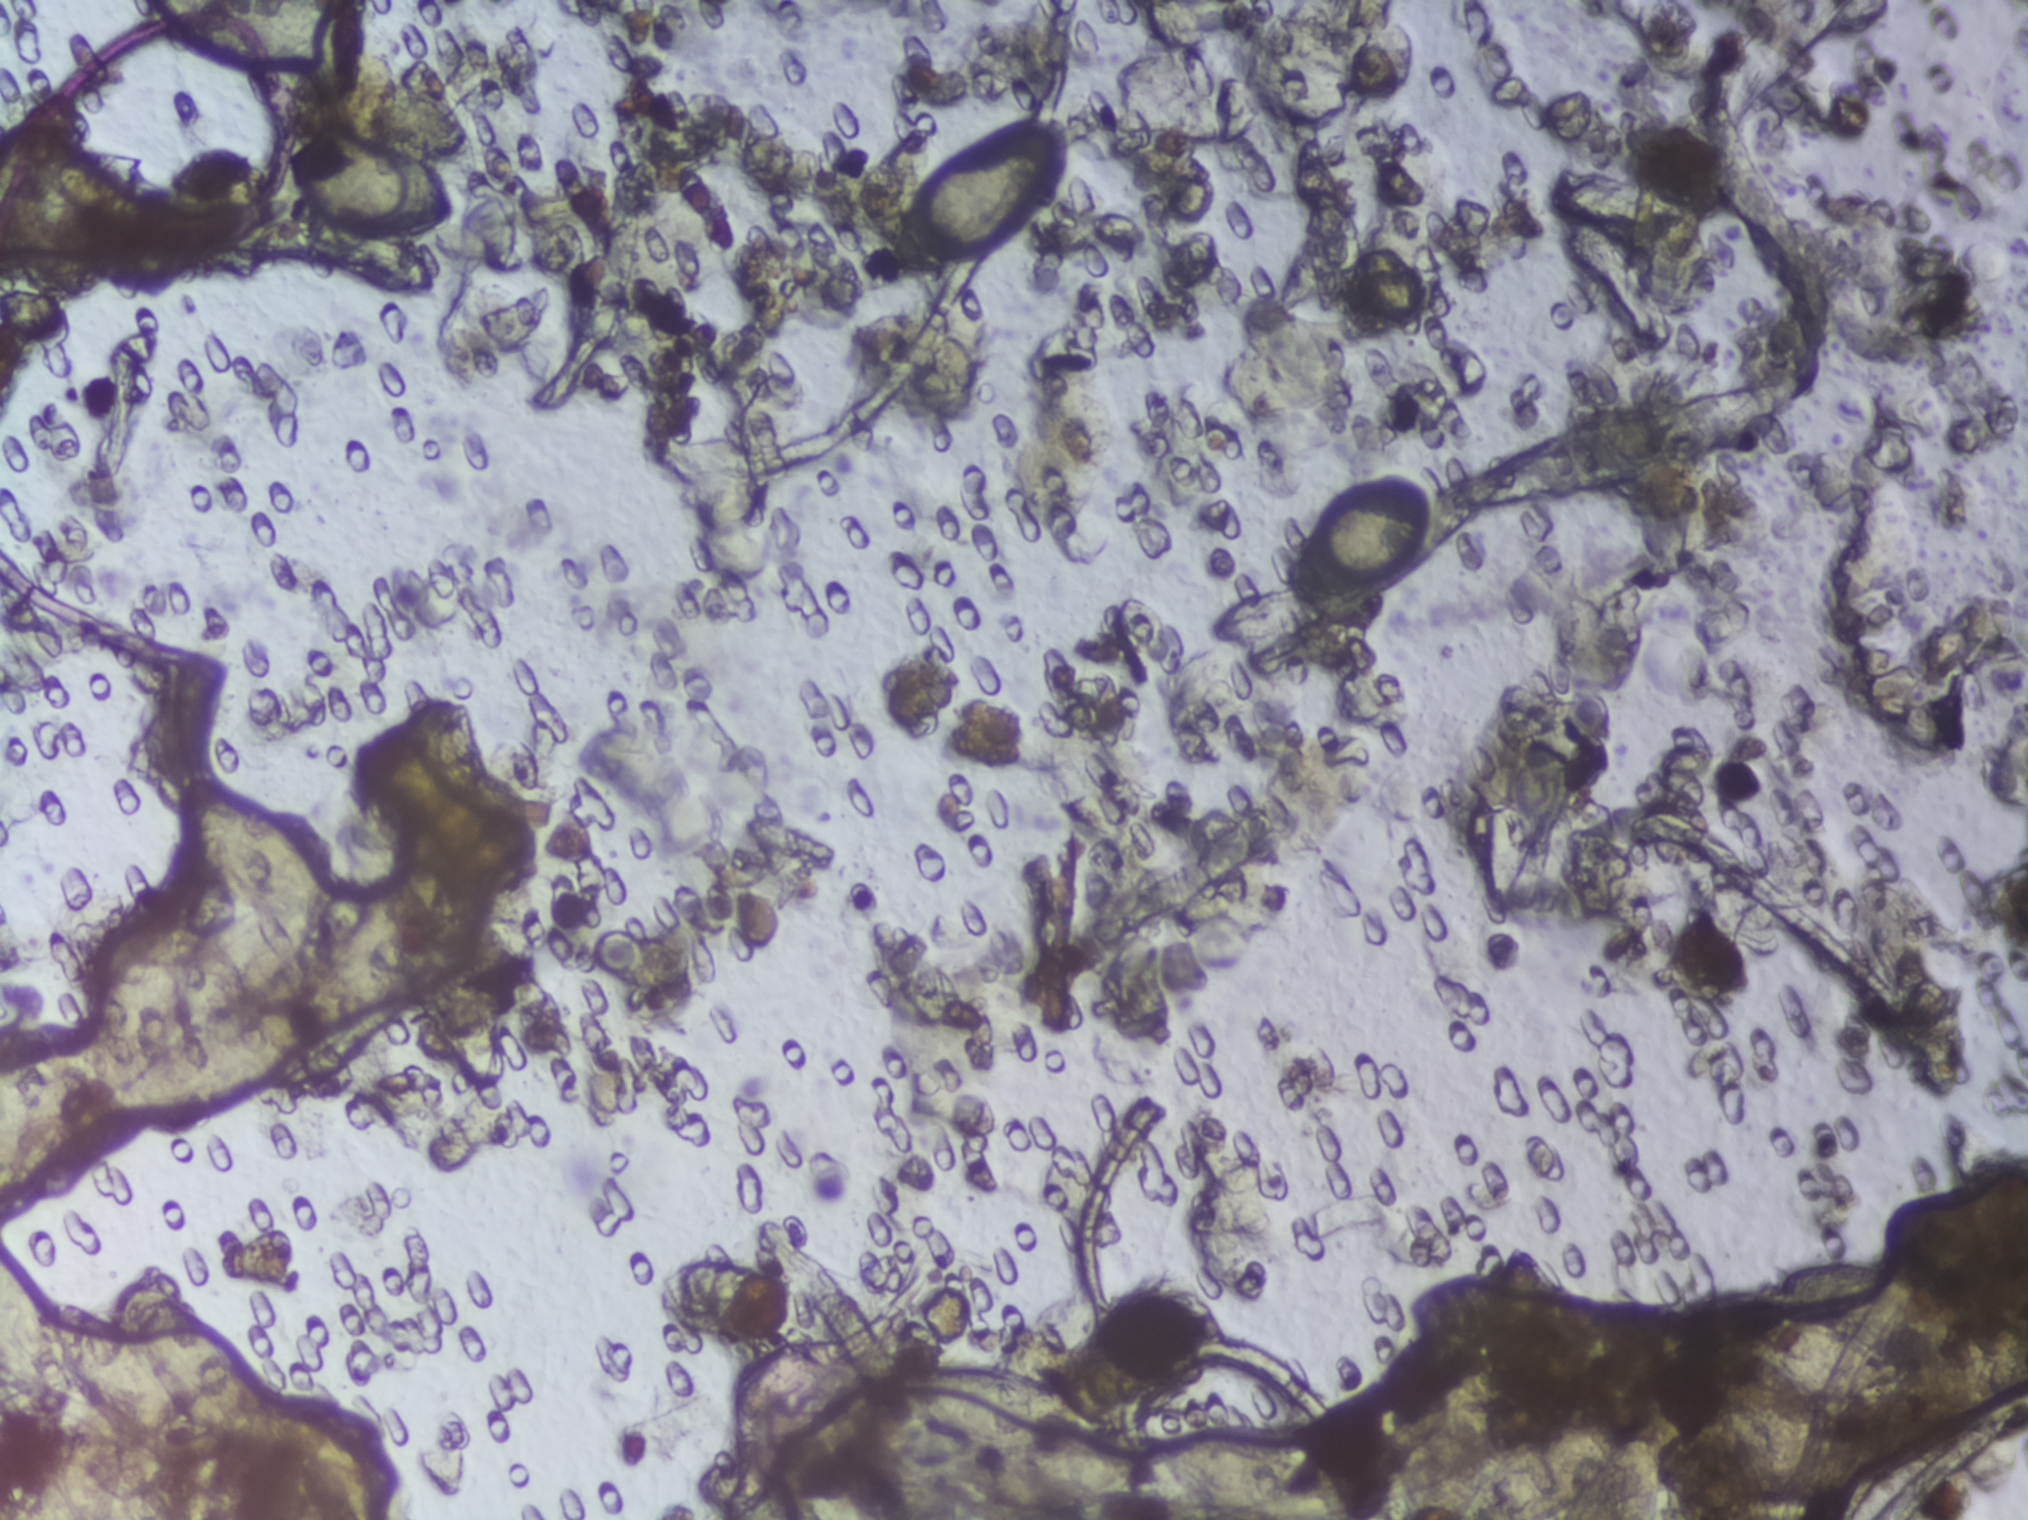
One field of view of a urine filter membrane, 4× objective, 2028 × 1520 pixels. The image covers about 1.5 × 1.1 mm of the membrane.
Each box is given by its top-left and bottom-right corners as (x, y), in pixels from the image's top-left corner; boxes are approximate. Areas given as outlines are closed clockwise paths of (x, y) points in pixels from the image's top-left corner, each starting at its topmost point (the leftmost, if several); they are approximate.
Outlined Schistosoma egg areas, left to right:
1. box top-left (8, 159), bottom-right (97, 293)
2. box top-left (0, 1246), bottom-right (259, 1519) (reaching the left and bottom edges of the frame)
3. box top-left (153, 0), bottom-right (333, 69) (reaching the top edge of the frame)
4. outline (191, 778), (215, 781), (267, 807), (318, 851), (331, 891), (331, 907), (315, 916), (319, 937), (368, 888), (407, 871), (441, 873), (452, 881), (455, 909), (407, 1002), (349, 1029), (323, 1032), (271, 1089), (247, 1102), (191, 1120), (148, 1123), (128, 1119), (89, 1092), (89, 1004), (110, 954), (127, 921), (157, 896), (185, 900), (196, 931), (252, 904), (221, 884), (189, 845), (179, 791) (a cluster of eggs)
5. box top-left (279, 74), bottom-right (475, 235)
6. box top-left (882, 114), bottom-right (1073, 277)
7. box top-left (902, 1359), bottom-right (1322, 1513)
8. box top-left (1287, 473), bottom-right (1435, 603)
9. outline (1520, 1240), (1539, 1246), (1564, 1284), (1601, 1302), (1654, 1298), (1662, 1375), (1642, 1428), (1652, 1438), (1668, 1426), (1740, 1407), (1782, 1407), (1855, 1426), (1865, 1440), (1862, 1463), (1800, 1493), (1758, 1497), (1686, 1491), (1658, 1469), (1659, 1519), (1557, 1519), (1555, 1512), (1542, 1519), (1466, 1519), (1470, 1495), (1514, 1435), (1547, 1424), (1502, 1401), (1486, 1368), (1477, 1365), (1484, 1389), (1478, 1471), (1450, 1518), (1409, 1516), (1397, 1490), (1391, 1421), (1377, 1376), (1381, 1347), (1403, 1327), (1399, 1301), (1458, 1272), (1495, 1272) (a cluster of eggs; reaching the bottom edge of the frame)
10. outline (1810, 1259), (1917, 1277), (1949, 1299), (1956, 1322), (1977, 1330), (2019, 1437), (2017, 1472), (2006, 1500), (1980, 1496), (1934, 1429), (1933, 1353), (1891, 1357), (1898, 1381), (1875, 1399), (1853, 1403), (1819, 1403), (1727, 1382), (1678, 1362), (1675, 1344), (1695, 1325), (1786, 1312), (1780, 1280)
Marked pixels, not the boxes and the outlines around them: about 11% of the image. A single outlined area may contain several eggs.